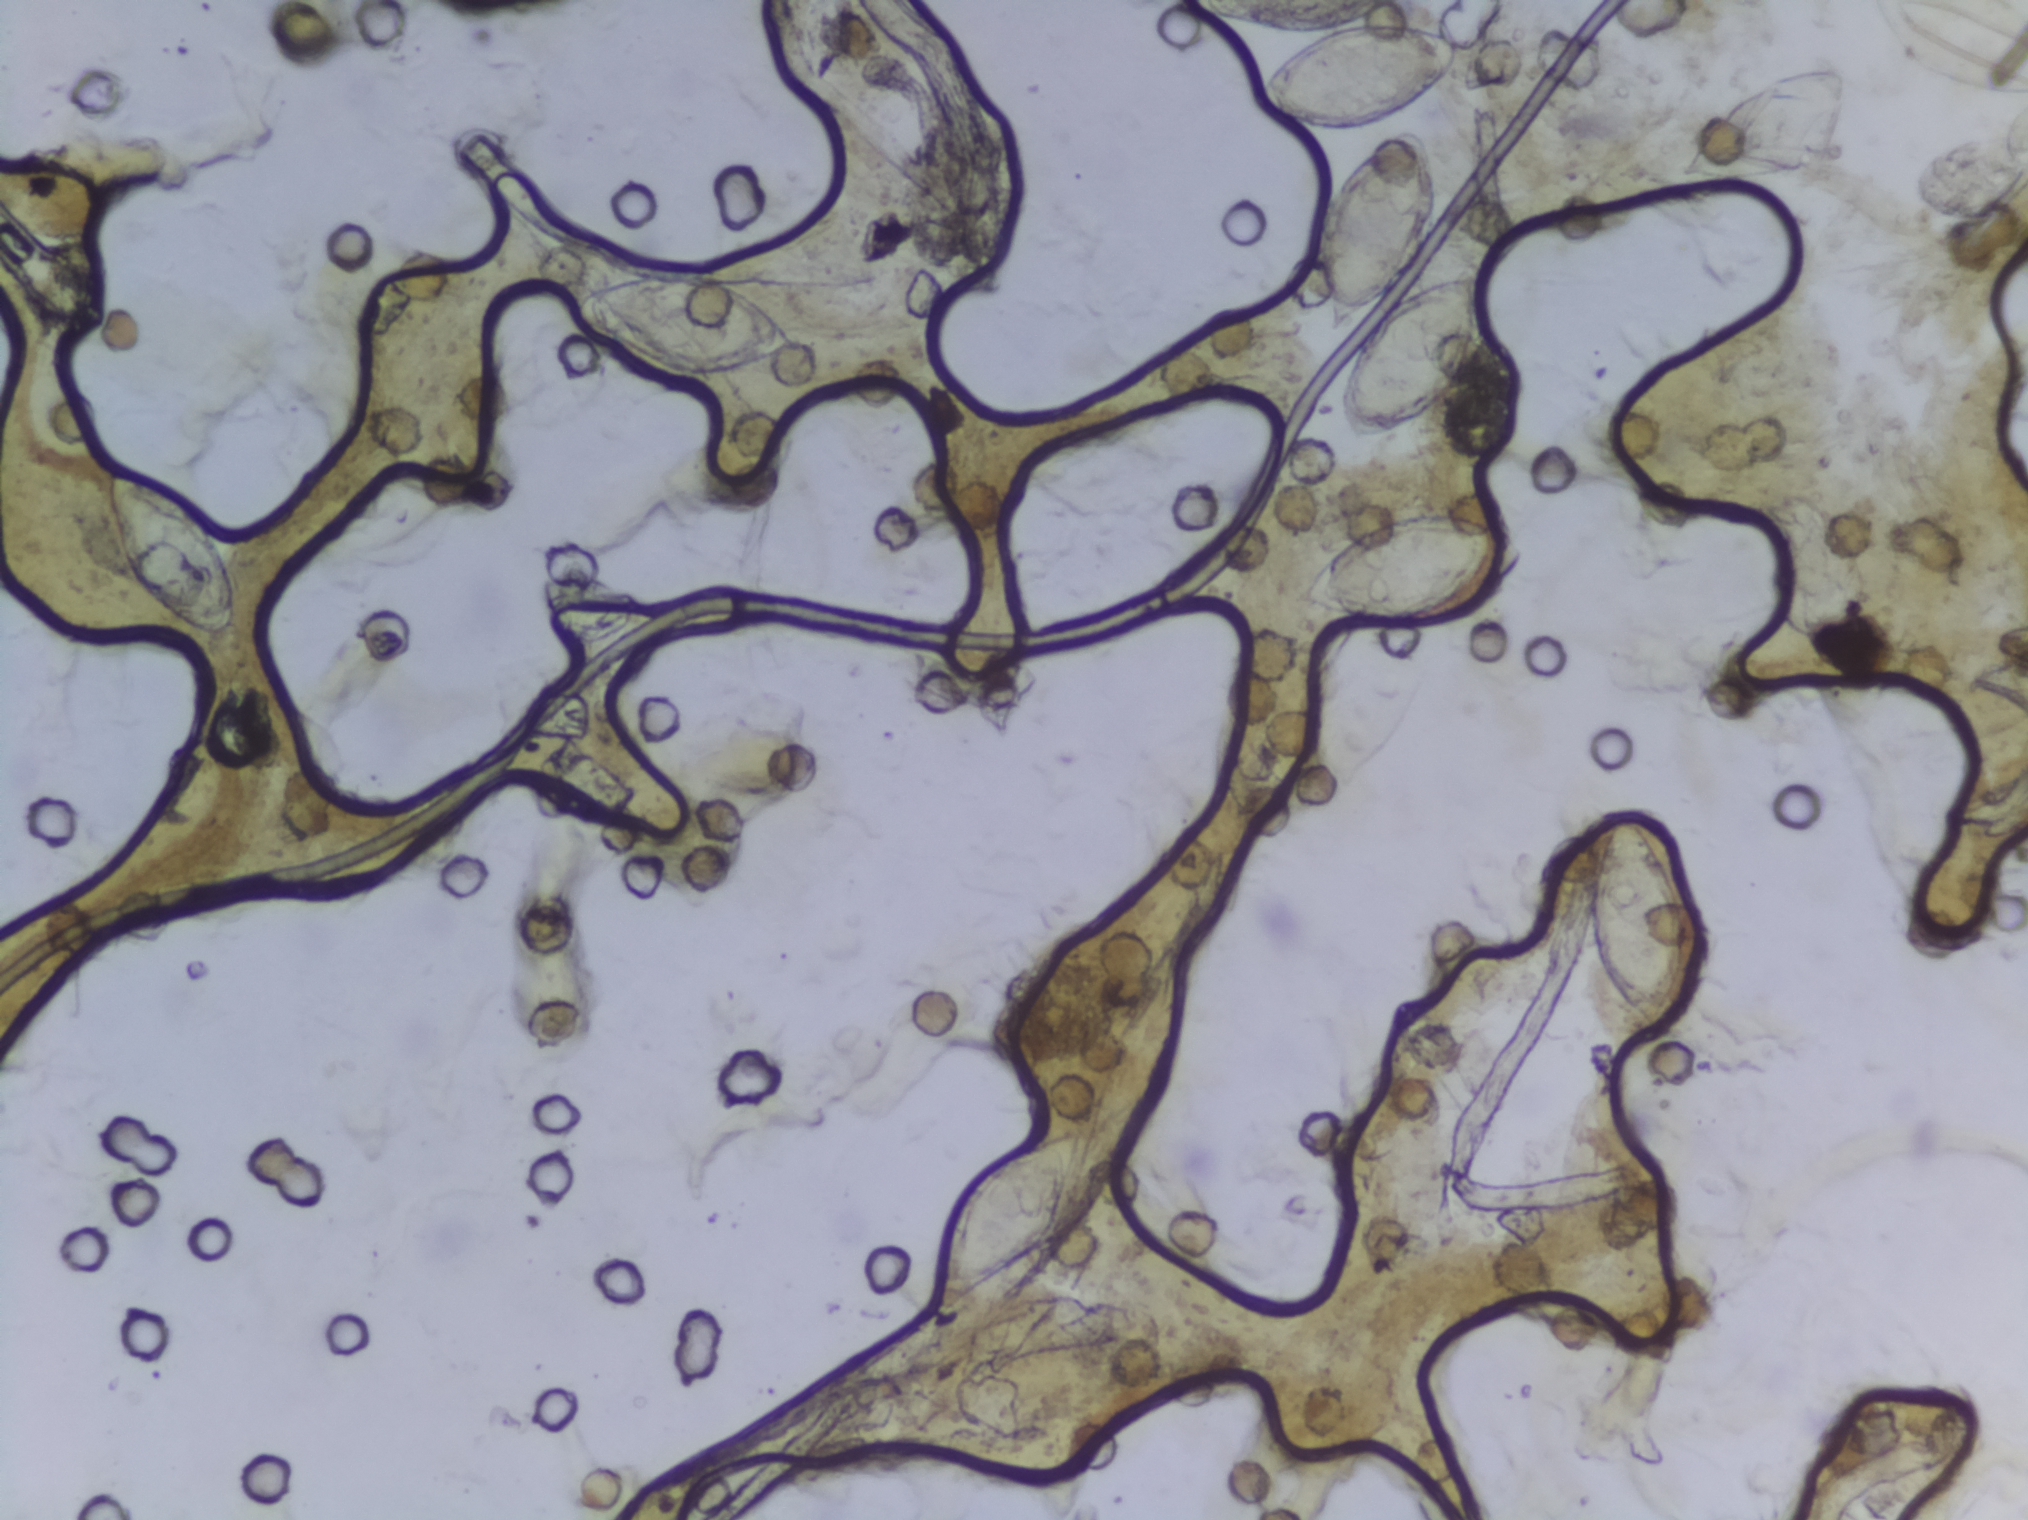
Microscope photograph (4× objective) of a membrane that a urine sample was filtered through. The image covers about 1.5 × 1.1 mm of the membrane.
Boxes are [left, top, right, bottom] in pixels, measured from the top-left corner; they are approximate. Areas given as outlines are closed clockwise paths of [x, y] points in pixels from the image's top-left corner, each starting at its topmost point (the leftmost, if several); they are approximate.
Nine areas of this image are outlined as Schistosoma eggs, from left to right: box [104, 472, 237, 638]; box [570, 266, 796, 380]; box [931, 1128, 1087, 1315]; outline [1191, 0], [1391, 0], [1367, 17], [1422, 18], [1459, 35], [1457, 69], [1428, 103], [1392, 124], [1414, 123], [1437, 151], [1443, 227], [1382, 307], [1420, 283], [1471, 265], [1483, 273], [1485, 304], [1477, 356], [1463, 388], [1411, 427], [1366, 441], [1343, 434], [1333, 415], [1335, 383], [1352, 346], [1383, 308], [1359, 320], [1349, 339], [1324, 339], [1309, 319], [1304, 294], [1308, 246], [1328, 189], [1354, 151], [1387, 127], [1349, 139], [1296, 141], [1250, 123], [1241, 116], [1242, 91], [1302, 32], [1214, 22] (a cluster of eggs; reaching the top edge of the frame); box [1296, 510, 1527, 621]; box [1582, 806, 1689, 1039]; box [1669, 59, 1858, 186]; box [1757, 486, 1871, 661]; box [1865, 0, 2027, 93] (reaching the top and right edges of the frame). Eggs that touch can end up inside the same outlined area.